Urine filtration membrane under a 4× objective, photographed by an automated digital microscope.
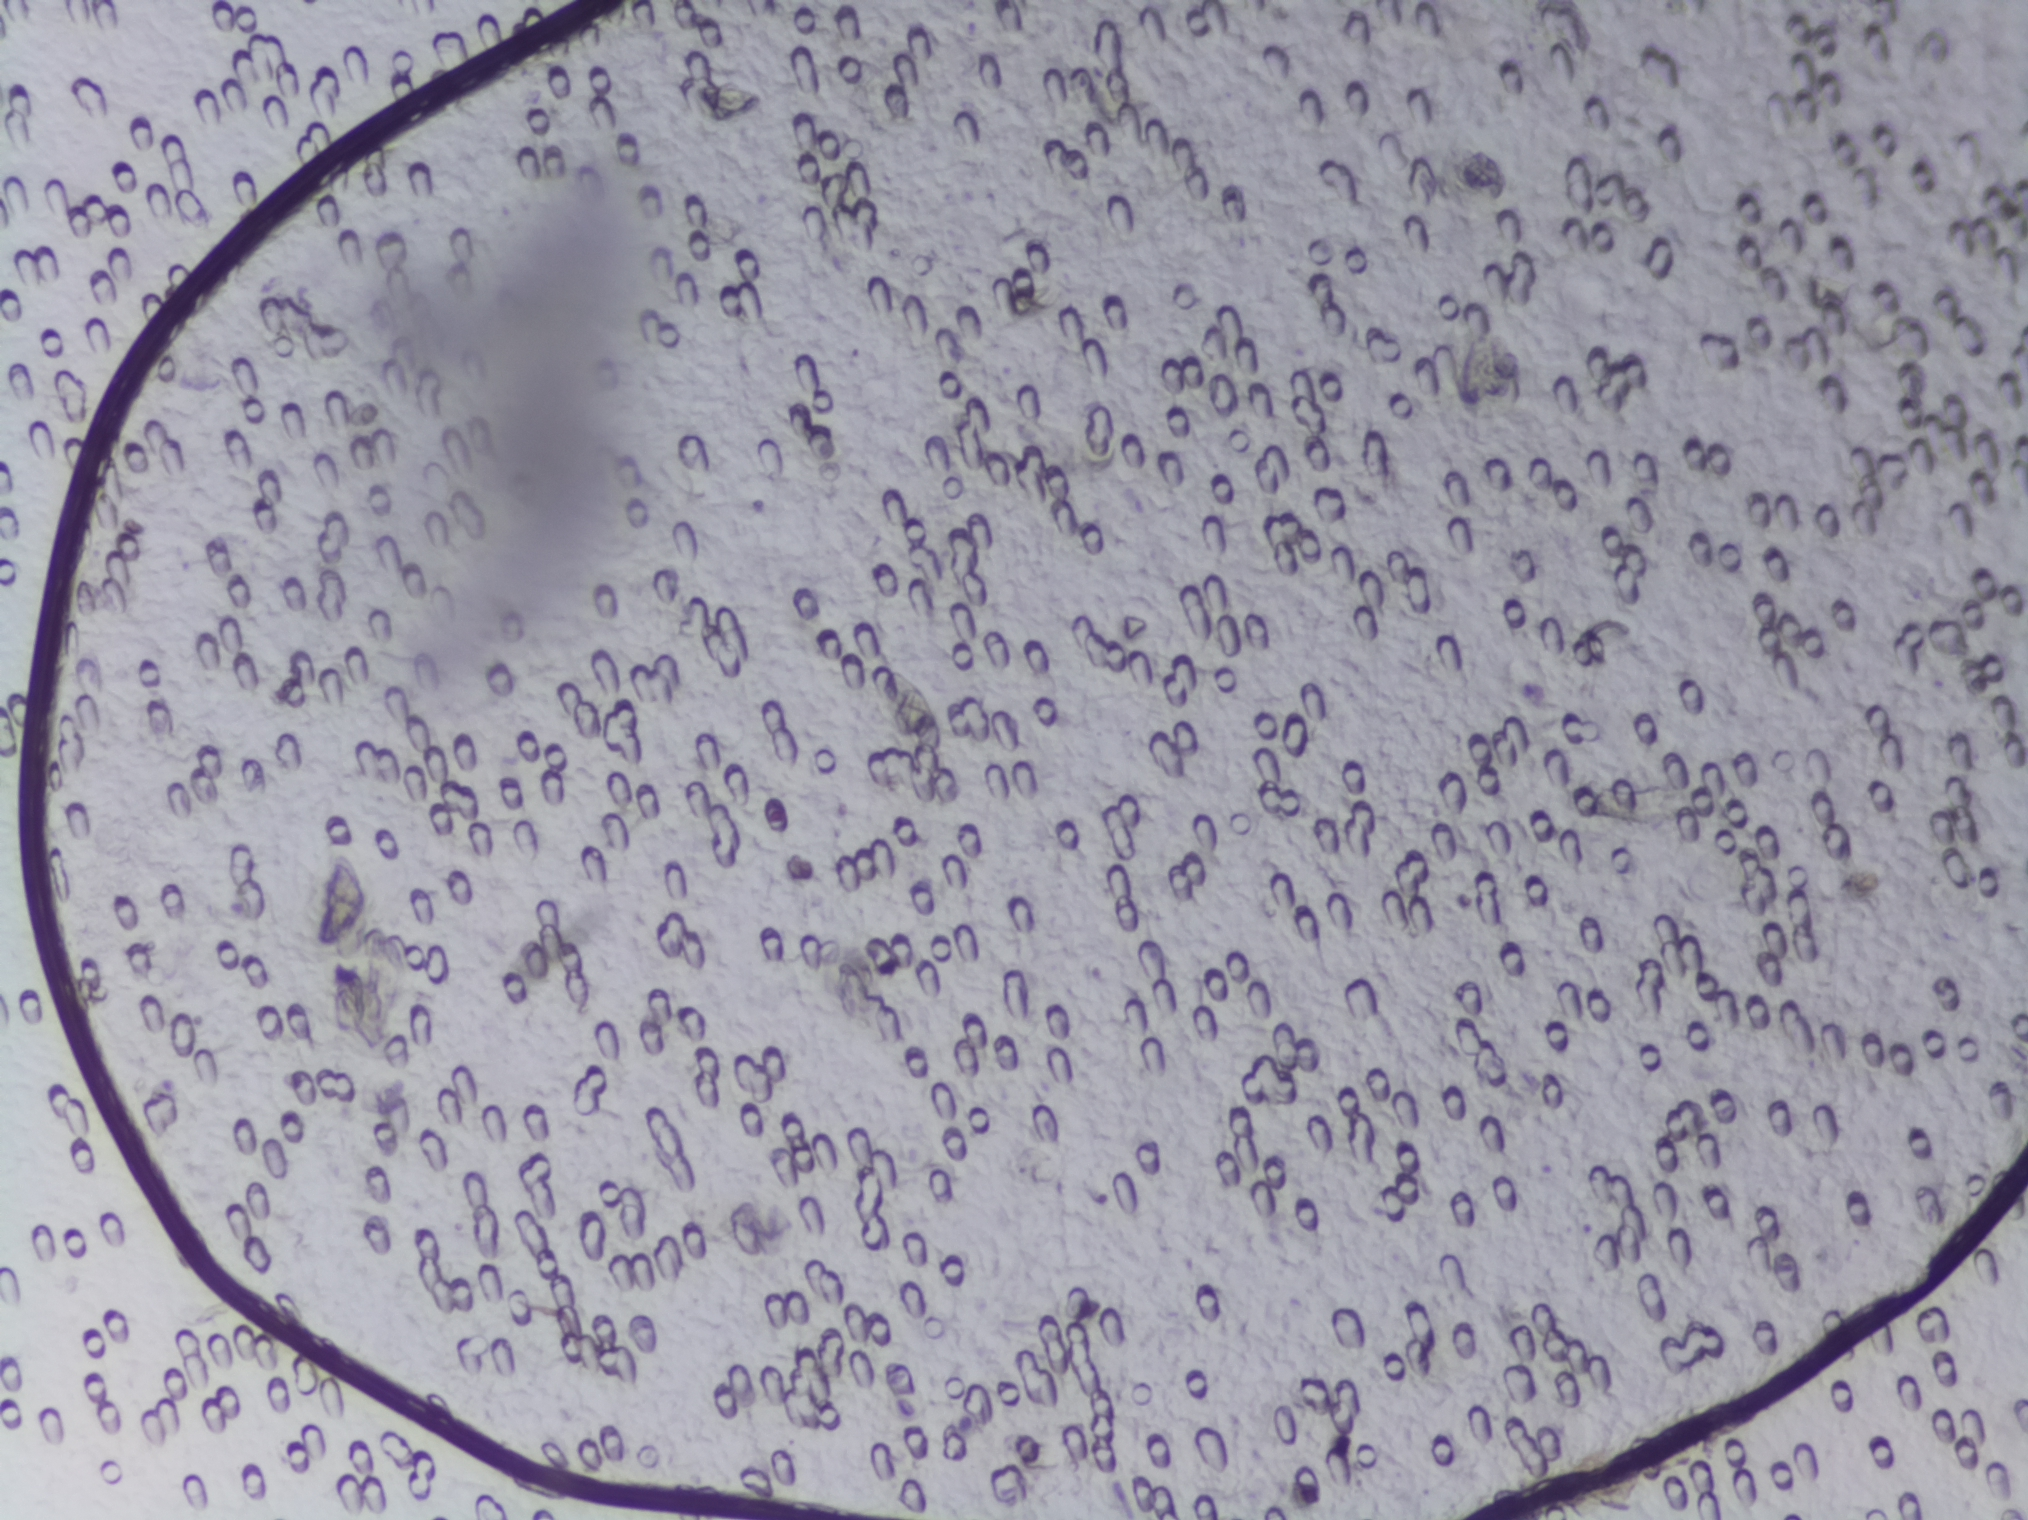
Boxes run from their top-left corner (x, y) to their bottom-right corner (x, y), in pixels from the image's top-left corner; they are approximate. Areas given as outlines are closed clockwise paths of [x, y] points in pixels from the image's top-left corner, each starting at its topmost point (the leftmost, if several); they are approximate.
The expert annotation marks no Schistosoma egg in this field of view.